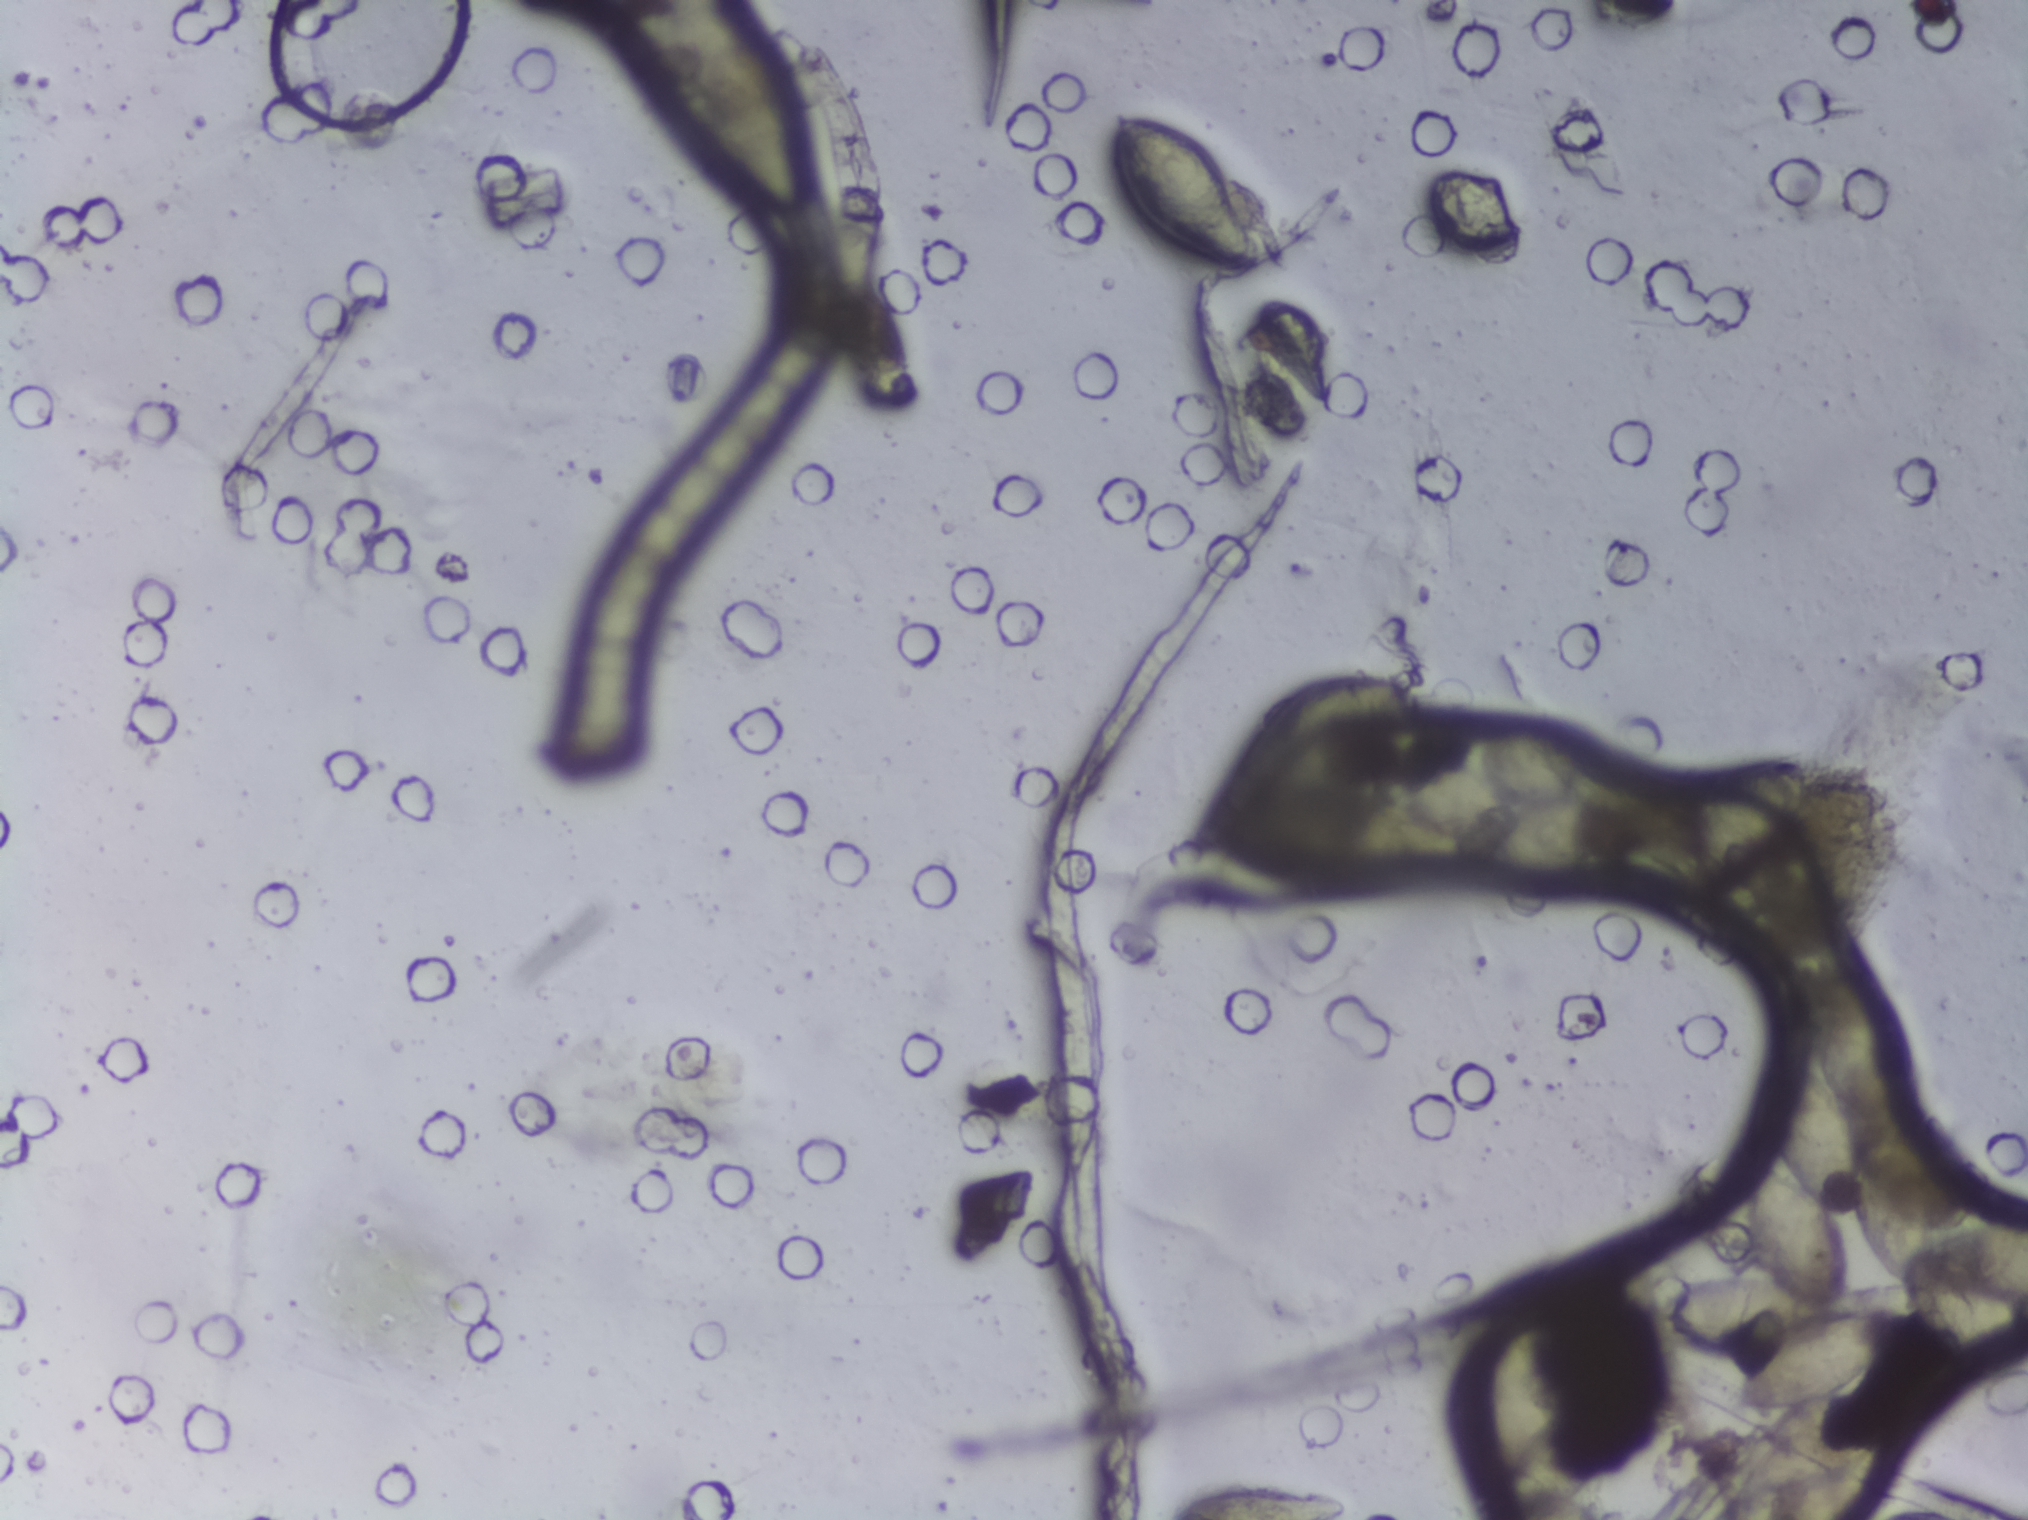
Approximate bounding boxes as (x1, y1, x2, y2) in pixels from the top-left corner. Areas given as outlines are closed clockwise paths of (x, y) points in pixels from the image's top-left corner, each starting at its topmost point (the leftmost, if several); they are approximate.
Schistosoma eggs are outlined in six areas of this image, listed from left to right: box (1102, 109, 1266, 276); box (1159, 1482, 1353, 1519) (reaching the bottom edge of the frame); outline (1531, 715), (1586, 717), (1682, 789), (1722, 762), (1792, 756), (1810, 782), (1805, 824), (1779, 852), (1691, 892), (1508, 878), (1479, 870), (1470, 838), (1460, 840), (1465, 866), (1456, 874), (1400, 886), (1341, 881), (1258, 860), (1234, 847), (1223, 831), (1226, 807), (1261, 785), (1347, 782), (1363, 765), (1404, 757), (1440, 755), (1462, 767), (1495, 769), (1532, 796), (1559, 793), (1531, 753) (eggs clustered together); box (1256, 671, 1422, 750); box (1475, 1408, 1603, 1519) (reaching the bottom edge of the frame); outline (1821, 956), (1853, 964), (1859, 957), (1905, 1036), (1913, 1079), (1897, 1125), (1930, 1159), (1928, 1237), (1984, 1216), (2027, 1218), (2027, 1310), (2019, 1311), (2027, 1367), (2008, 1383), (1976, 1383), (1962, 1375), (1909, 1312), (1899, 1281), (1869, 1263), (1849, 1210), (1839, 1220), (1845, 1307), (1883, 1314), (1895, 1330), (1882, 1358), (1846, 1389), (1865, 1390), (1879, 1404), (1882, 1423), (1875, 1439), (1888, 1447), (1890, 1464), (1860, 1519), (1763, 1519), (1771, 1494), (1733, 1494), (1720, 1484), (1727, 1447), (1745, 1429), (1774, 1416), (1728, 1410), (1753, 1356), (1707, 1355), (1669, 1340), (1649, 1322), (1649, 1309), (1693, 1279), (1752, 1271), (1736, 1235), (1735, 1162), (1752, 1154), (1781, 1168), (1769, 1119), (1770, 1076), (1787, 1048), (1817, 1061), (1799, 1004), (1809, 965) (eggs clustered together; reaching the right and bottom edges of the frame). Marked pixels, not the boxes and the outlines around them: about 6.7% of the image. Eggs that touch can end up inside the same outlined area.
Photograph from an automated digital microscope: urine filter membrane, 4× objective. The image covers about 1.5 × 1.1 mm of the membrane.